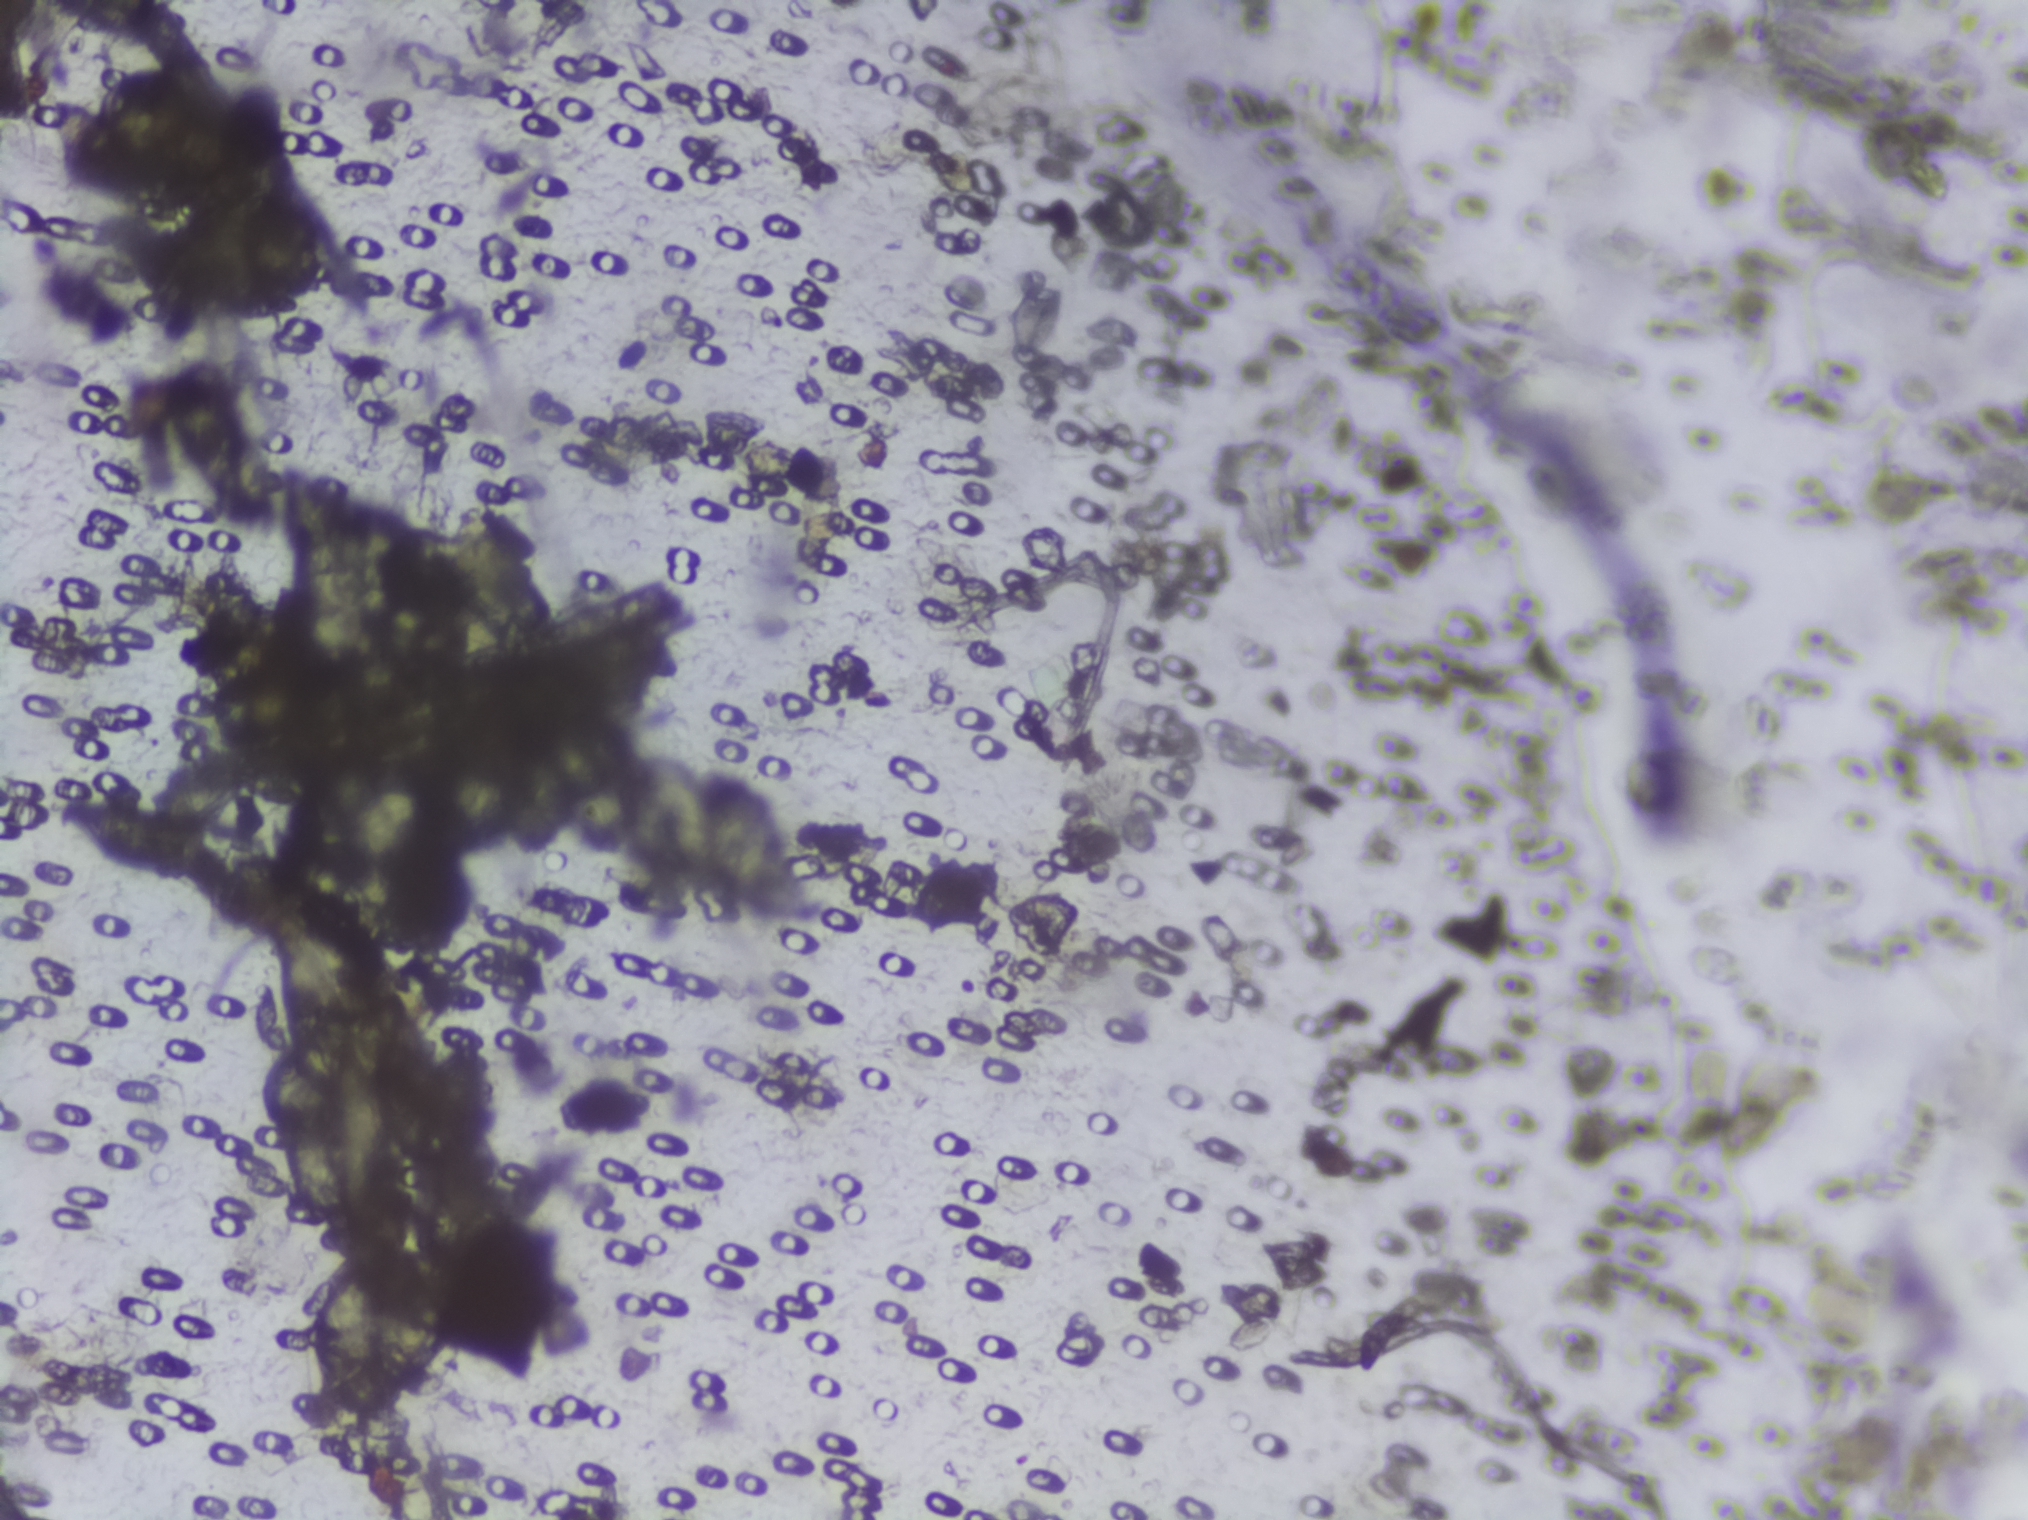
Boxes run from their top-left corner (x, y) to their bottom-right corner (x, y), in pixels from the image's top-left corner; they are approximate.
Schistosoma eggs are outlined in the expert annotation at (53, 800) to (214, 877). Eggs that touch can end up inside the same outlined area. Any one outlined egg may, rarely, be S. mansoni rather than S. haematobium.
Urine filtration membrane under a 4× objective, photographed by an automated digital microscope.